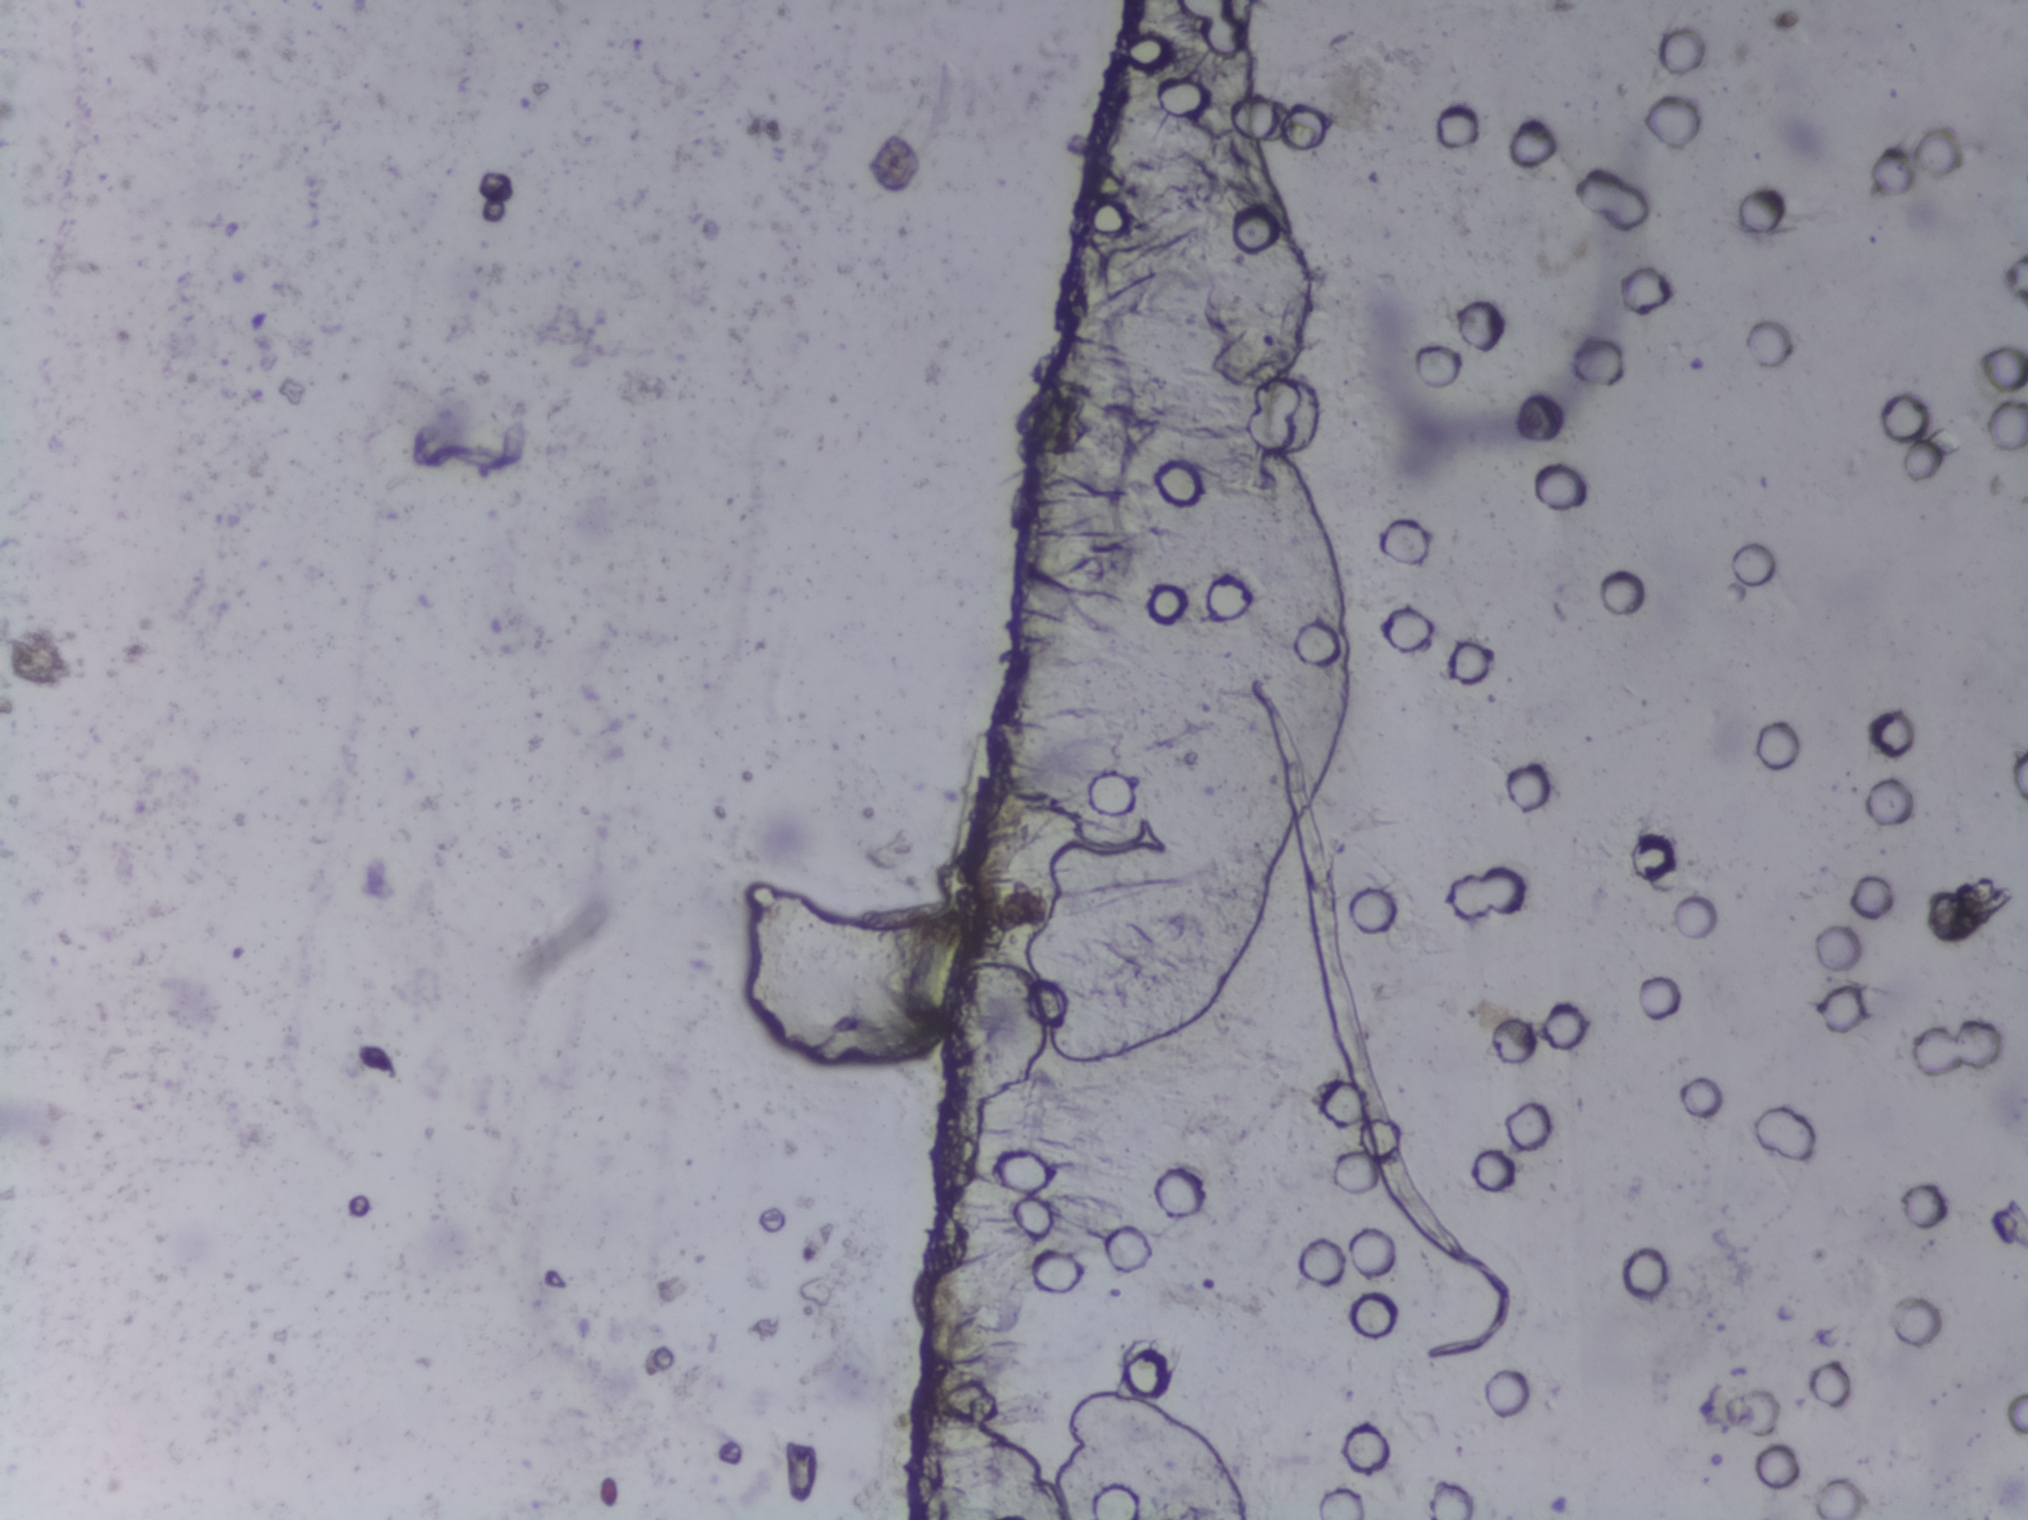
One field of view of a urine filter membrane, 4× objective, 2028 × 1520 pixels.
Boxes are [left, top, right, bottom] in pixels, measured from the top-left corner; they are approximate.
No area of this image was outlined as a Schistosoma egg.